Photomicrograph of a urine filtration membrane, 4× objective. The field of view is about 1.5 mm × 1.1 mm.
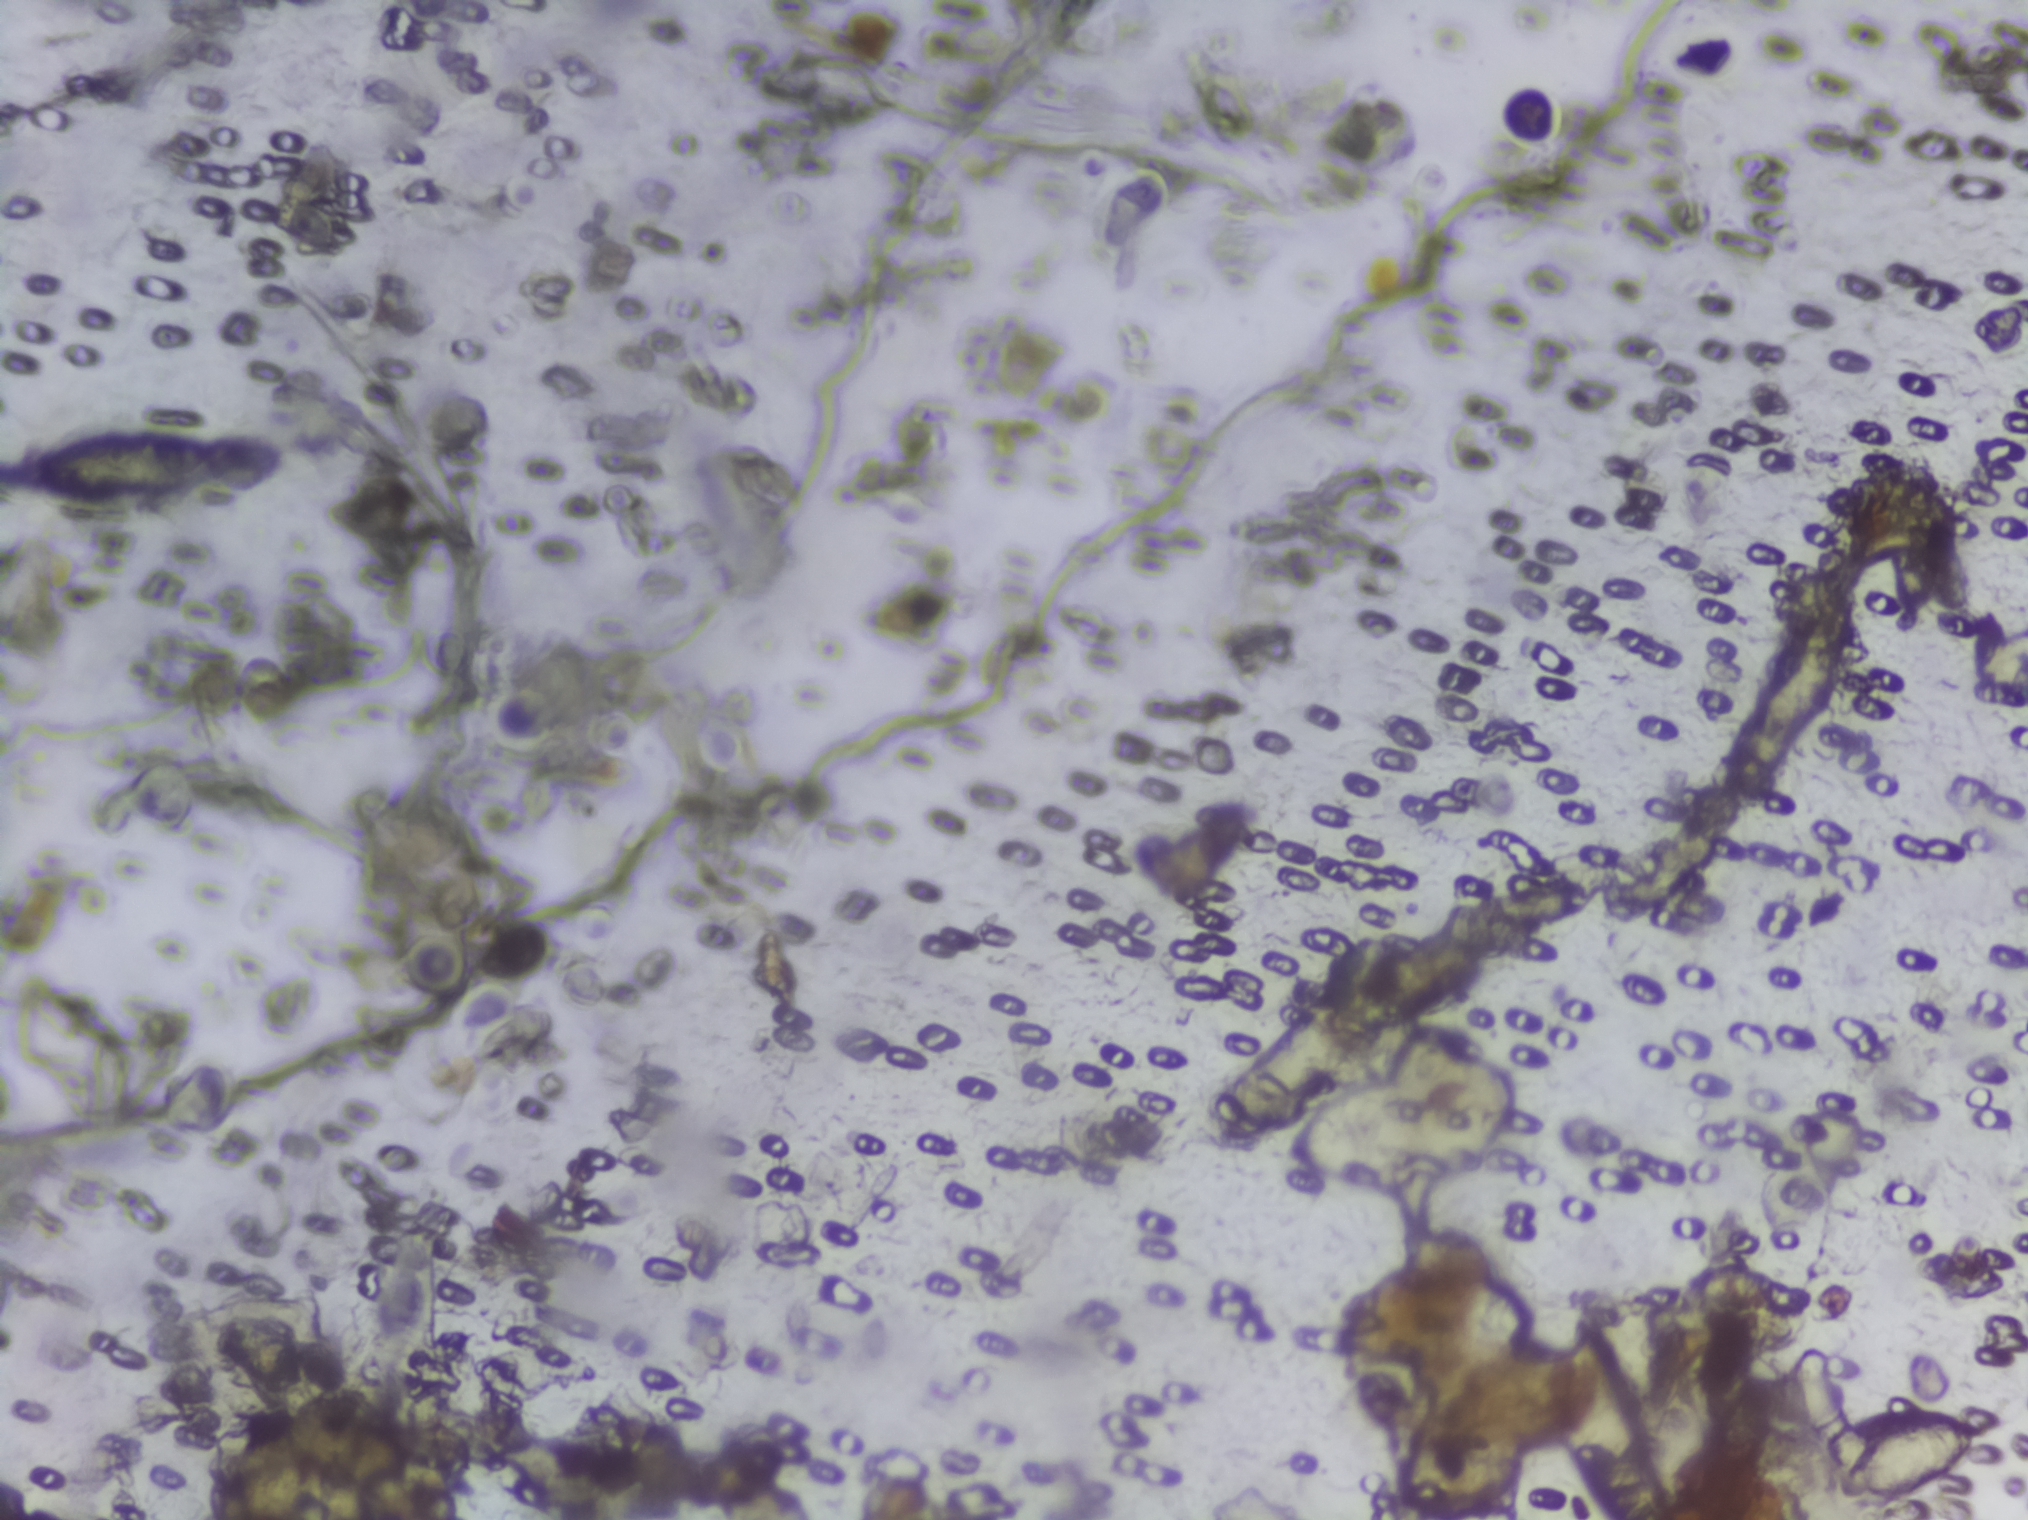
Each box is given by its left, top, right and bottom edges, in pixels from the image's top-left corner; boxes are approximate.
Schistosoma eggs are outlined in two areas of this image, listed from left to right: (left=0, top=424, right=257, bottom=503) (reaching the left edge of the frame) and (left=1838, top=1411, right=1980, bottom=1503). The marked pixels themselves, not the boxes around them, cover about 0.8% of the image. An outlined area can hold more than one egg.